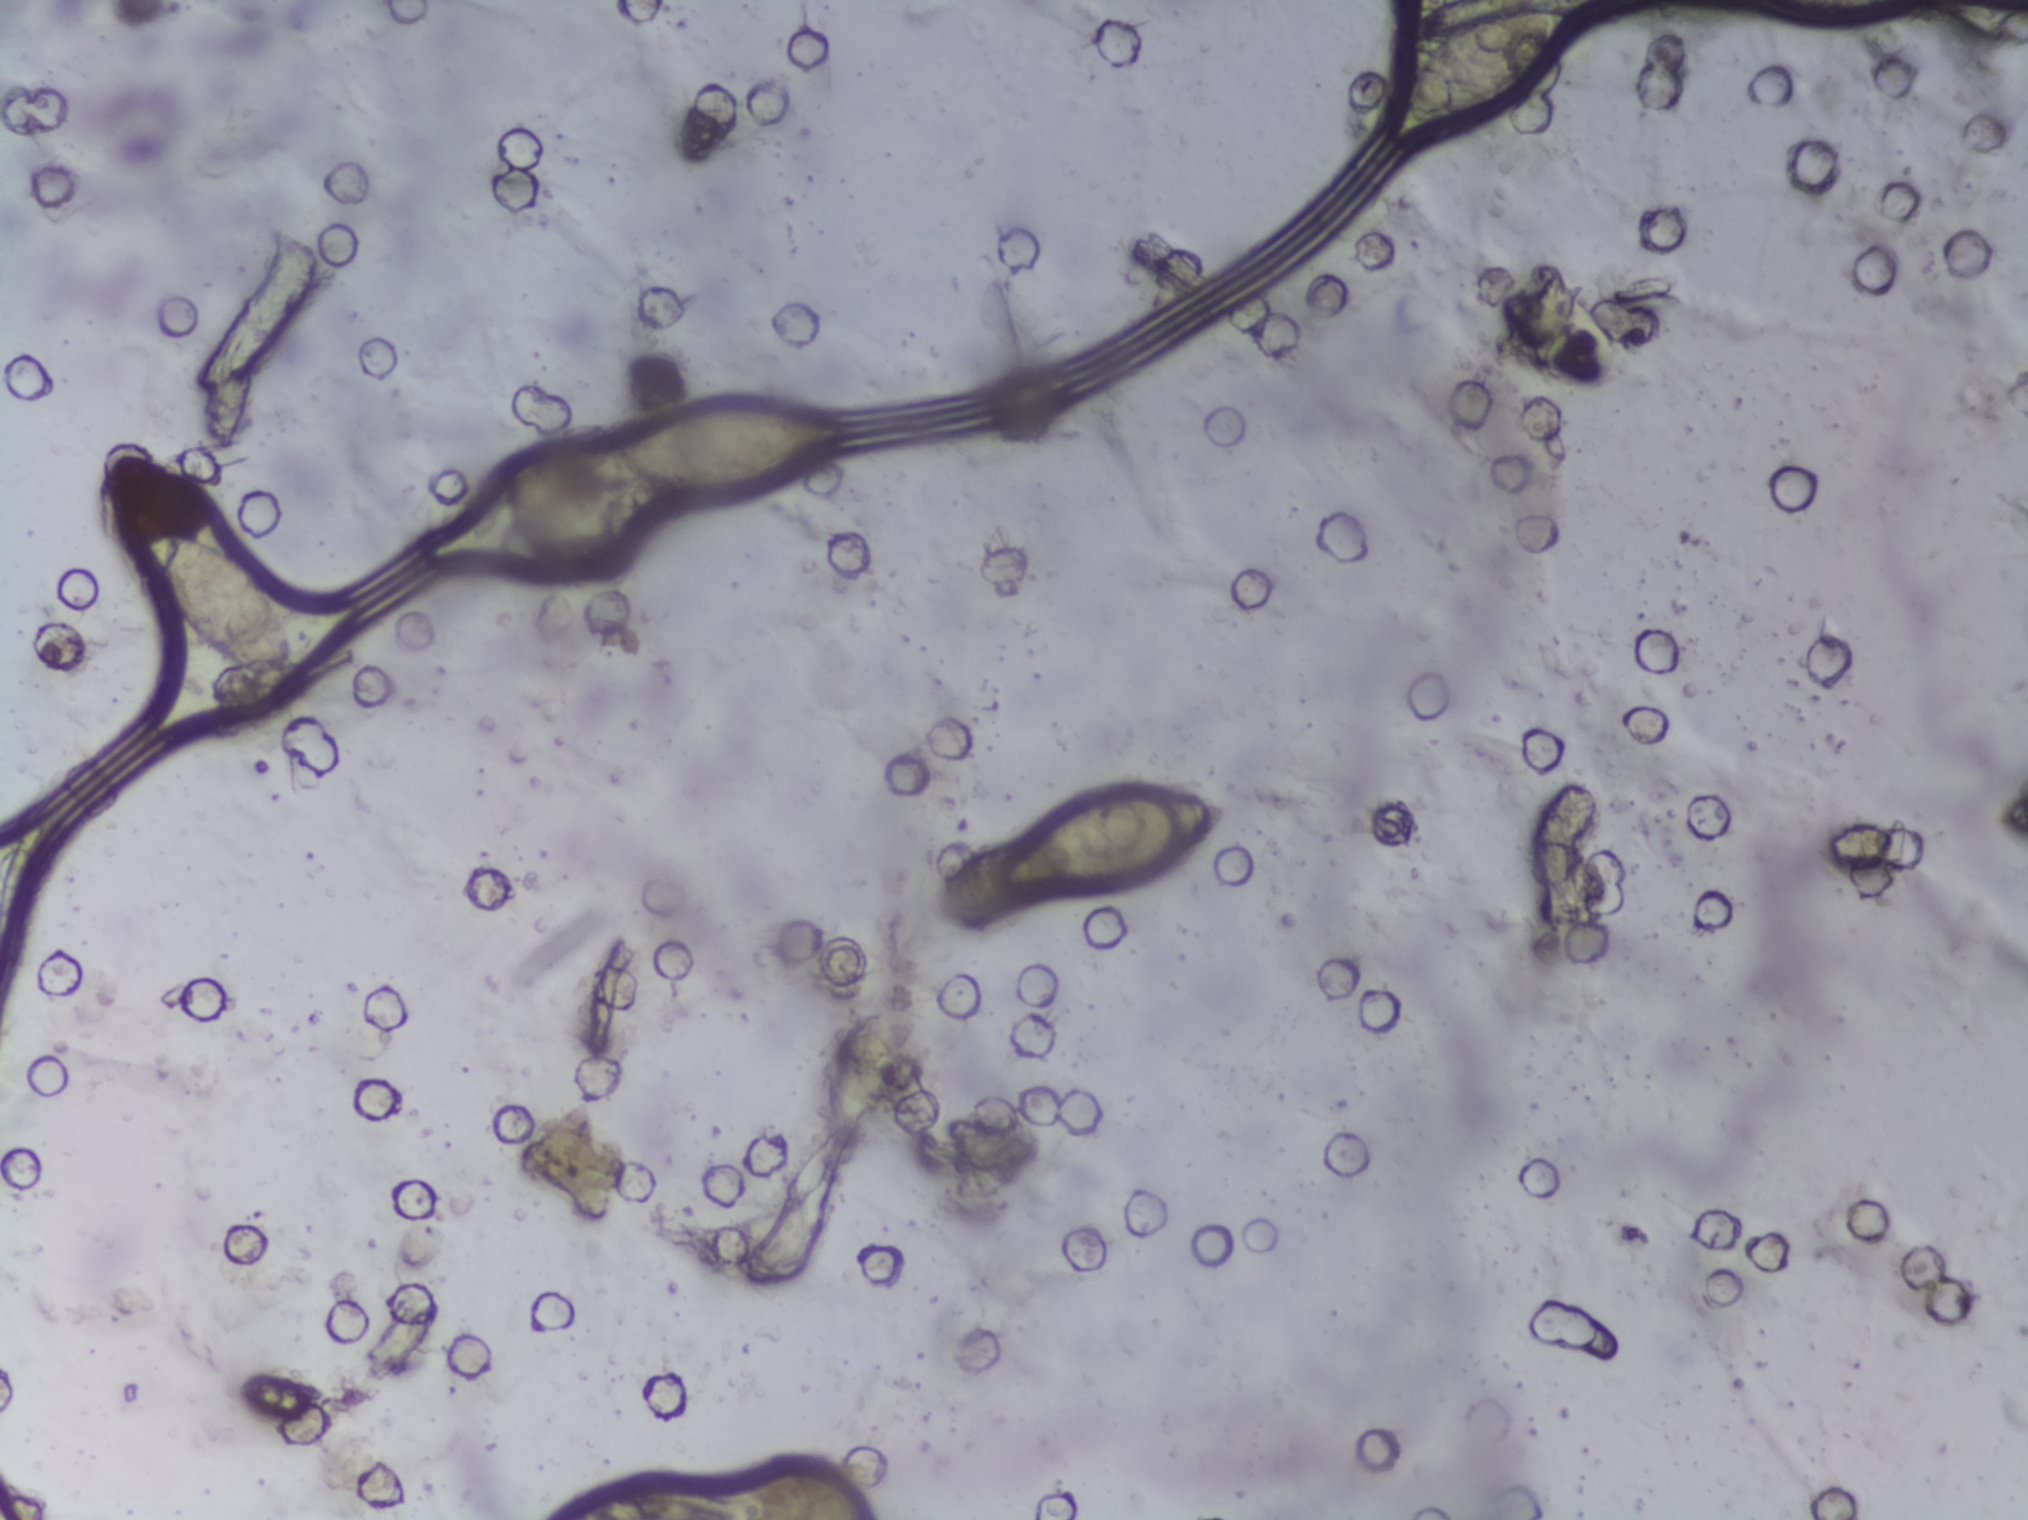
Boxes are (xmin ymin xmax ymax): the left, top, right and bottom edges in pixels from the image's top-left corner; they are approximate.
Schistosoma eggs are outlined in four areas of this image, listed from left to right: (xmin=156 ymin=530 xmax=295 ymax=669); (xmin=605 ymin=397 xmax=843 ymax=494); (xmin=993 ymin=786 xmax=1226 ymax=898); (xmin=1401 ymin=6 xmax=1570 ymax=129). A single outlined area may contain several eggs.
Photograph from an automated digital microscope: urine filter membrane, 4× objective. The image covers about 1.5 × 1.1 mm of the membrane.